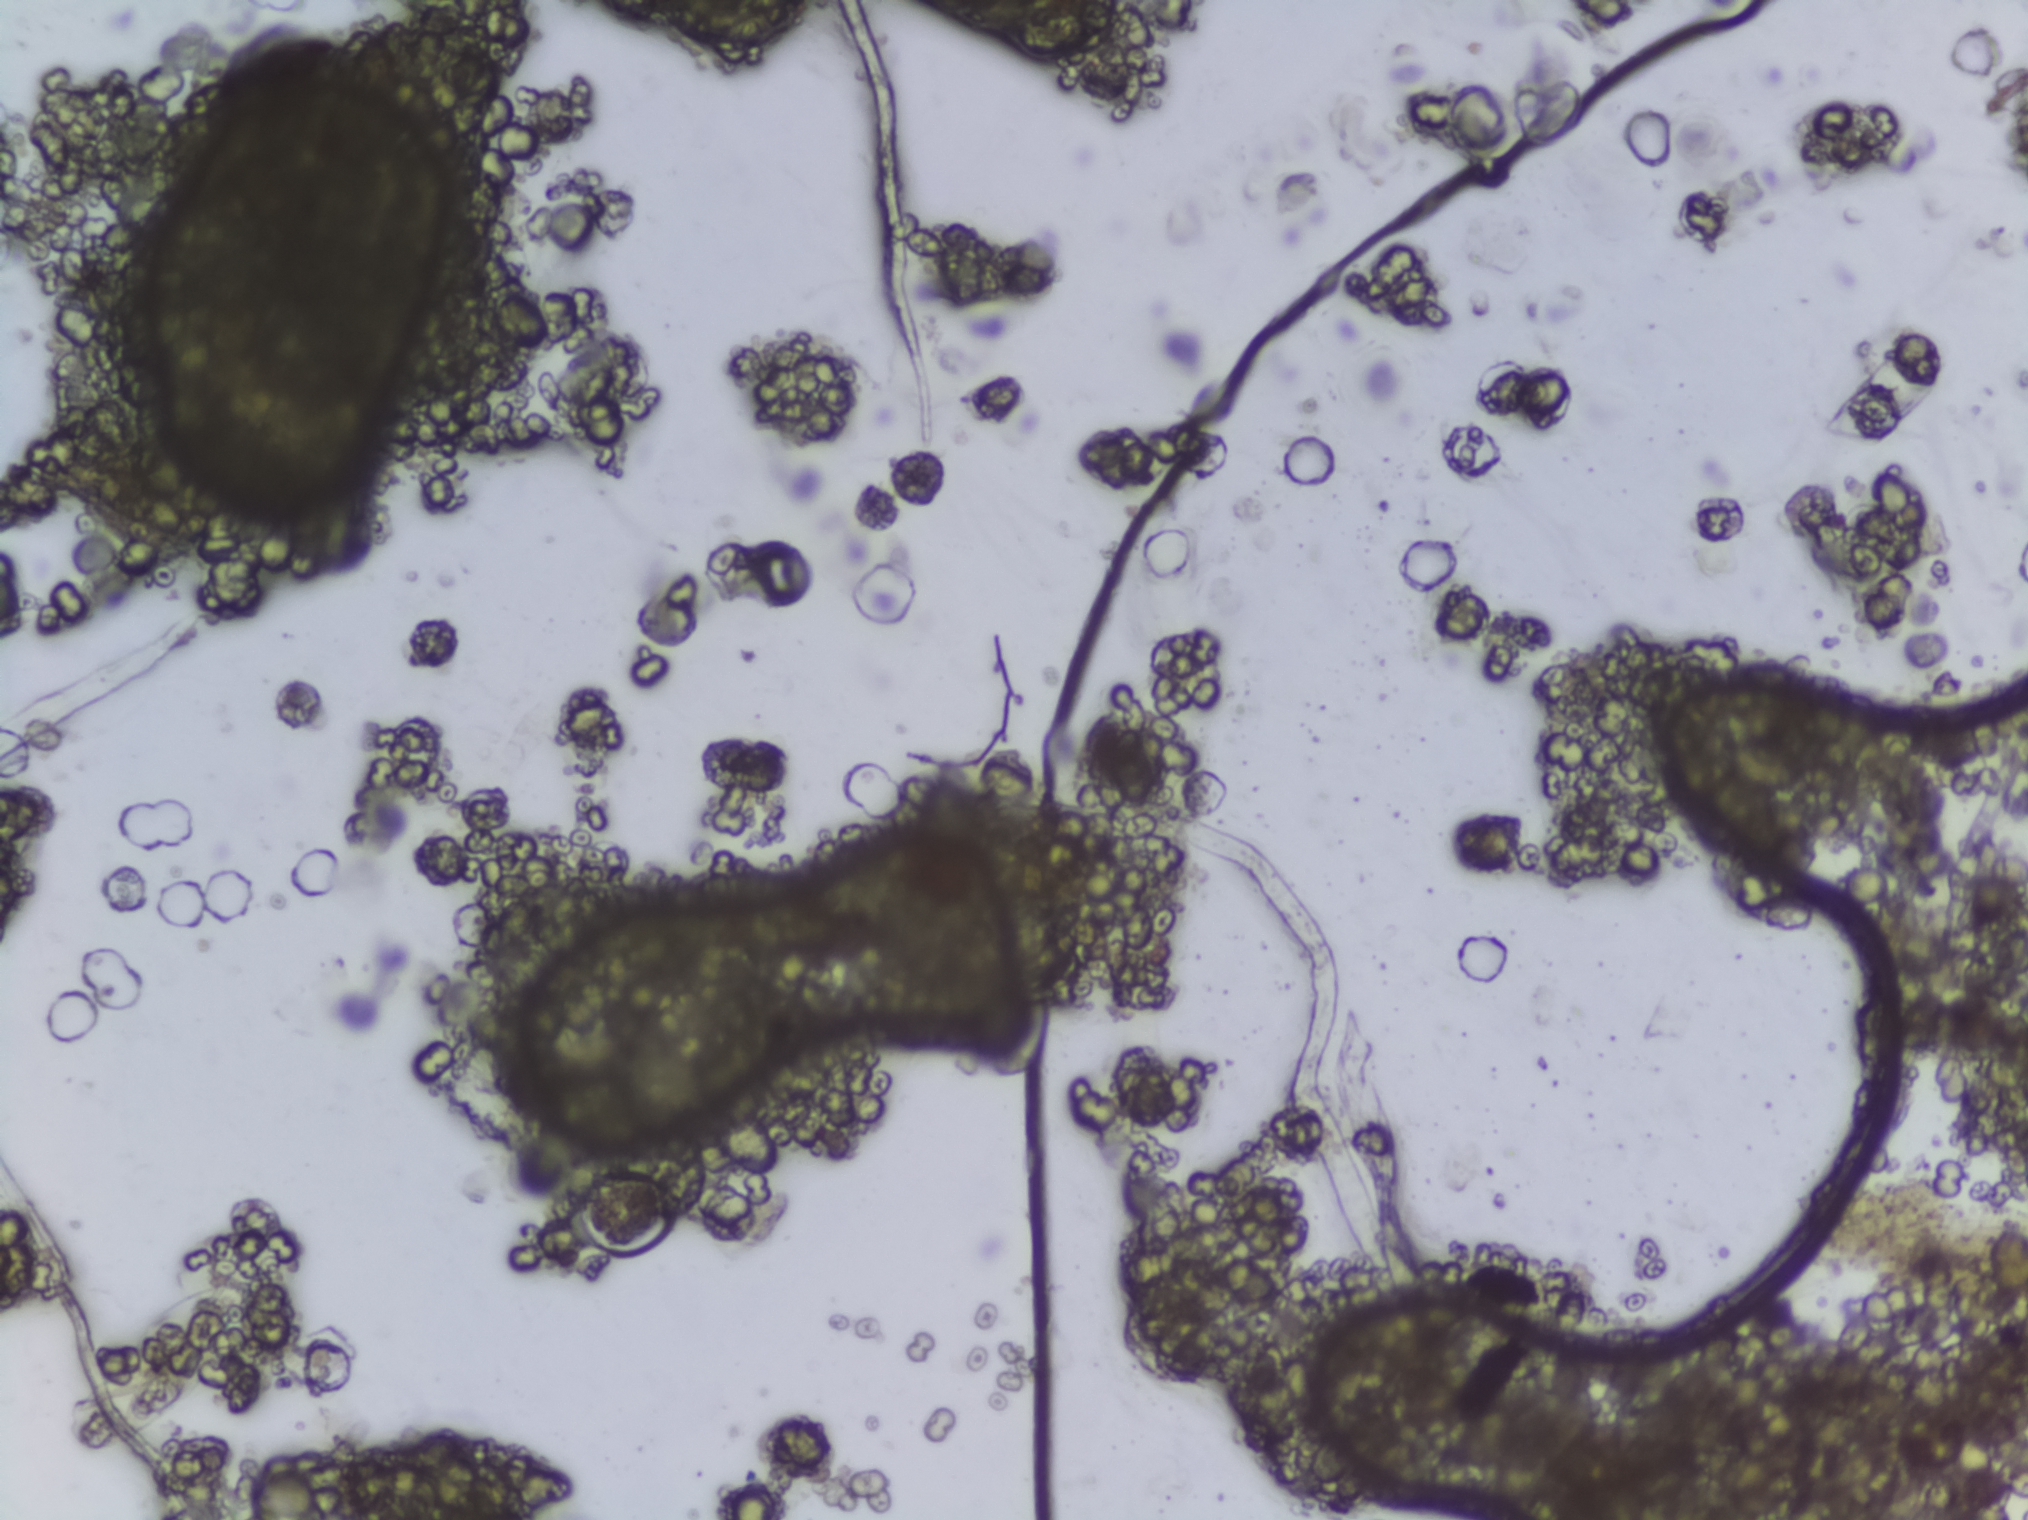
Photograph from an automated digital microscope: urine filter membrane, 4× objective.
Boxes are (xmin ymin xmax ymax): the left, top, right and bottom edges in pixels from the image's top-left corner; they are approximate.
Schistosoma eggs: none outlined.